One field of view of a urine filter membrane, 4× objective, 2028 × 1520 pixels.
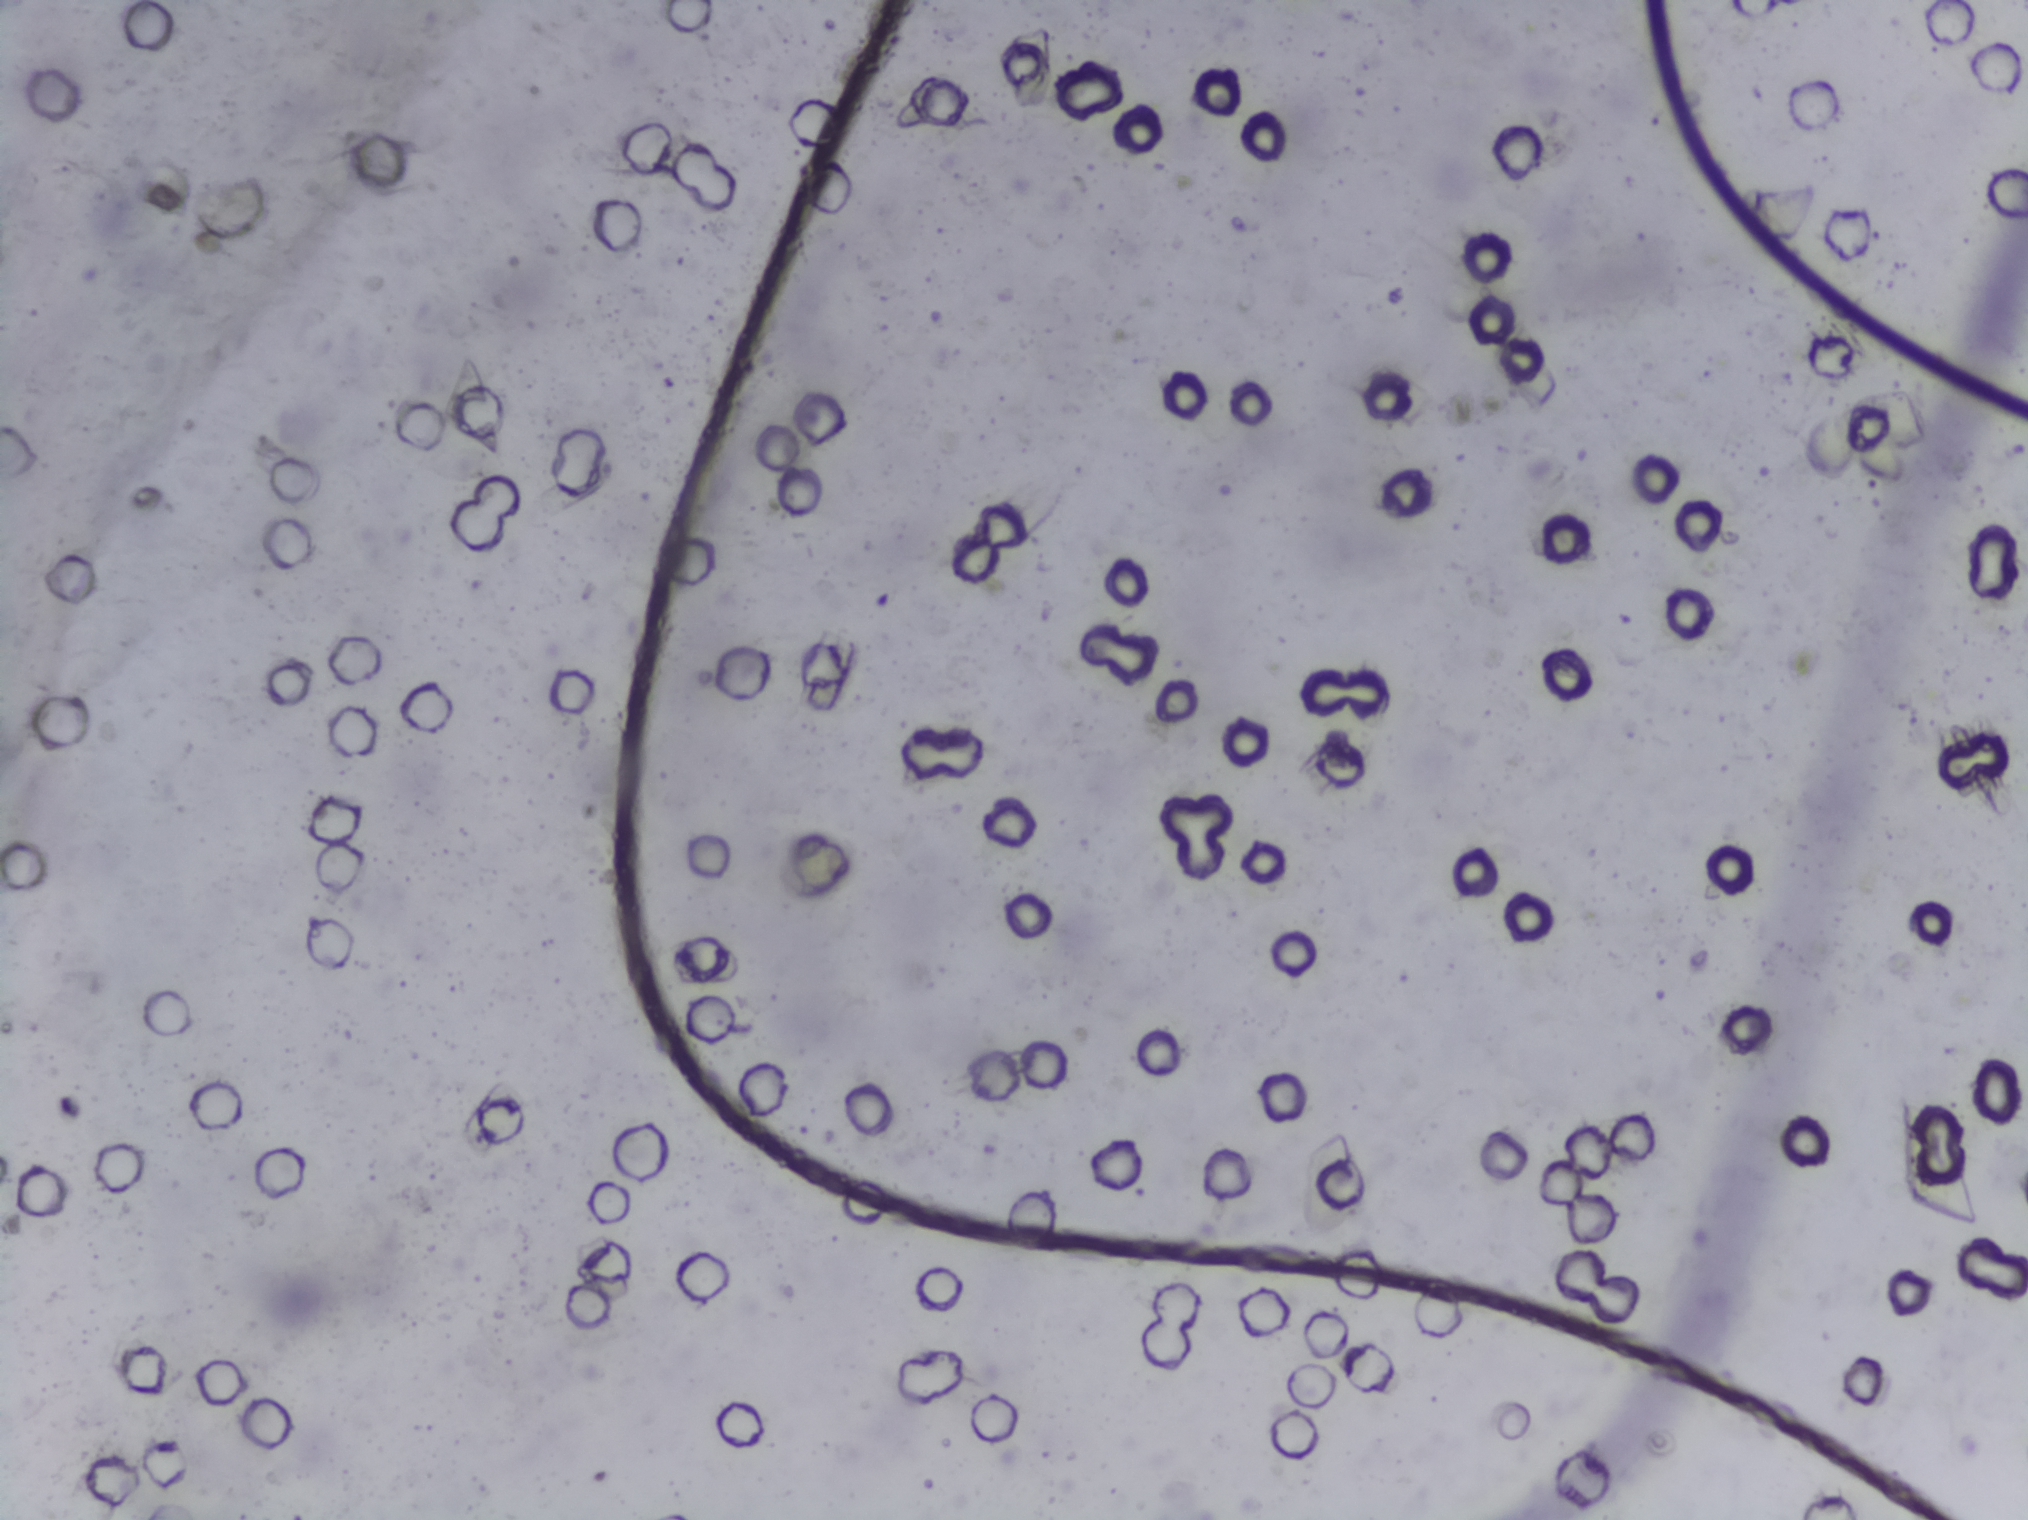
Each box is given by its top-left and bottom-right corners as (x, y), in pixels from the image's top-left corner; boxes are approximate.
No Schistosoma egg is outlined in this image's expert annotation.